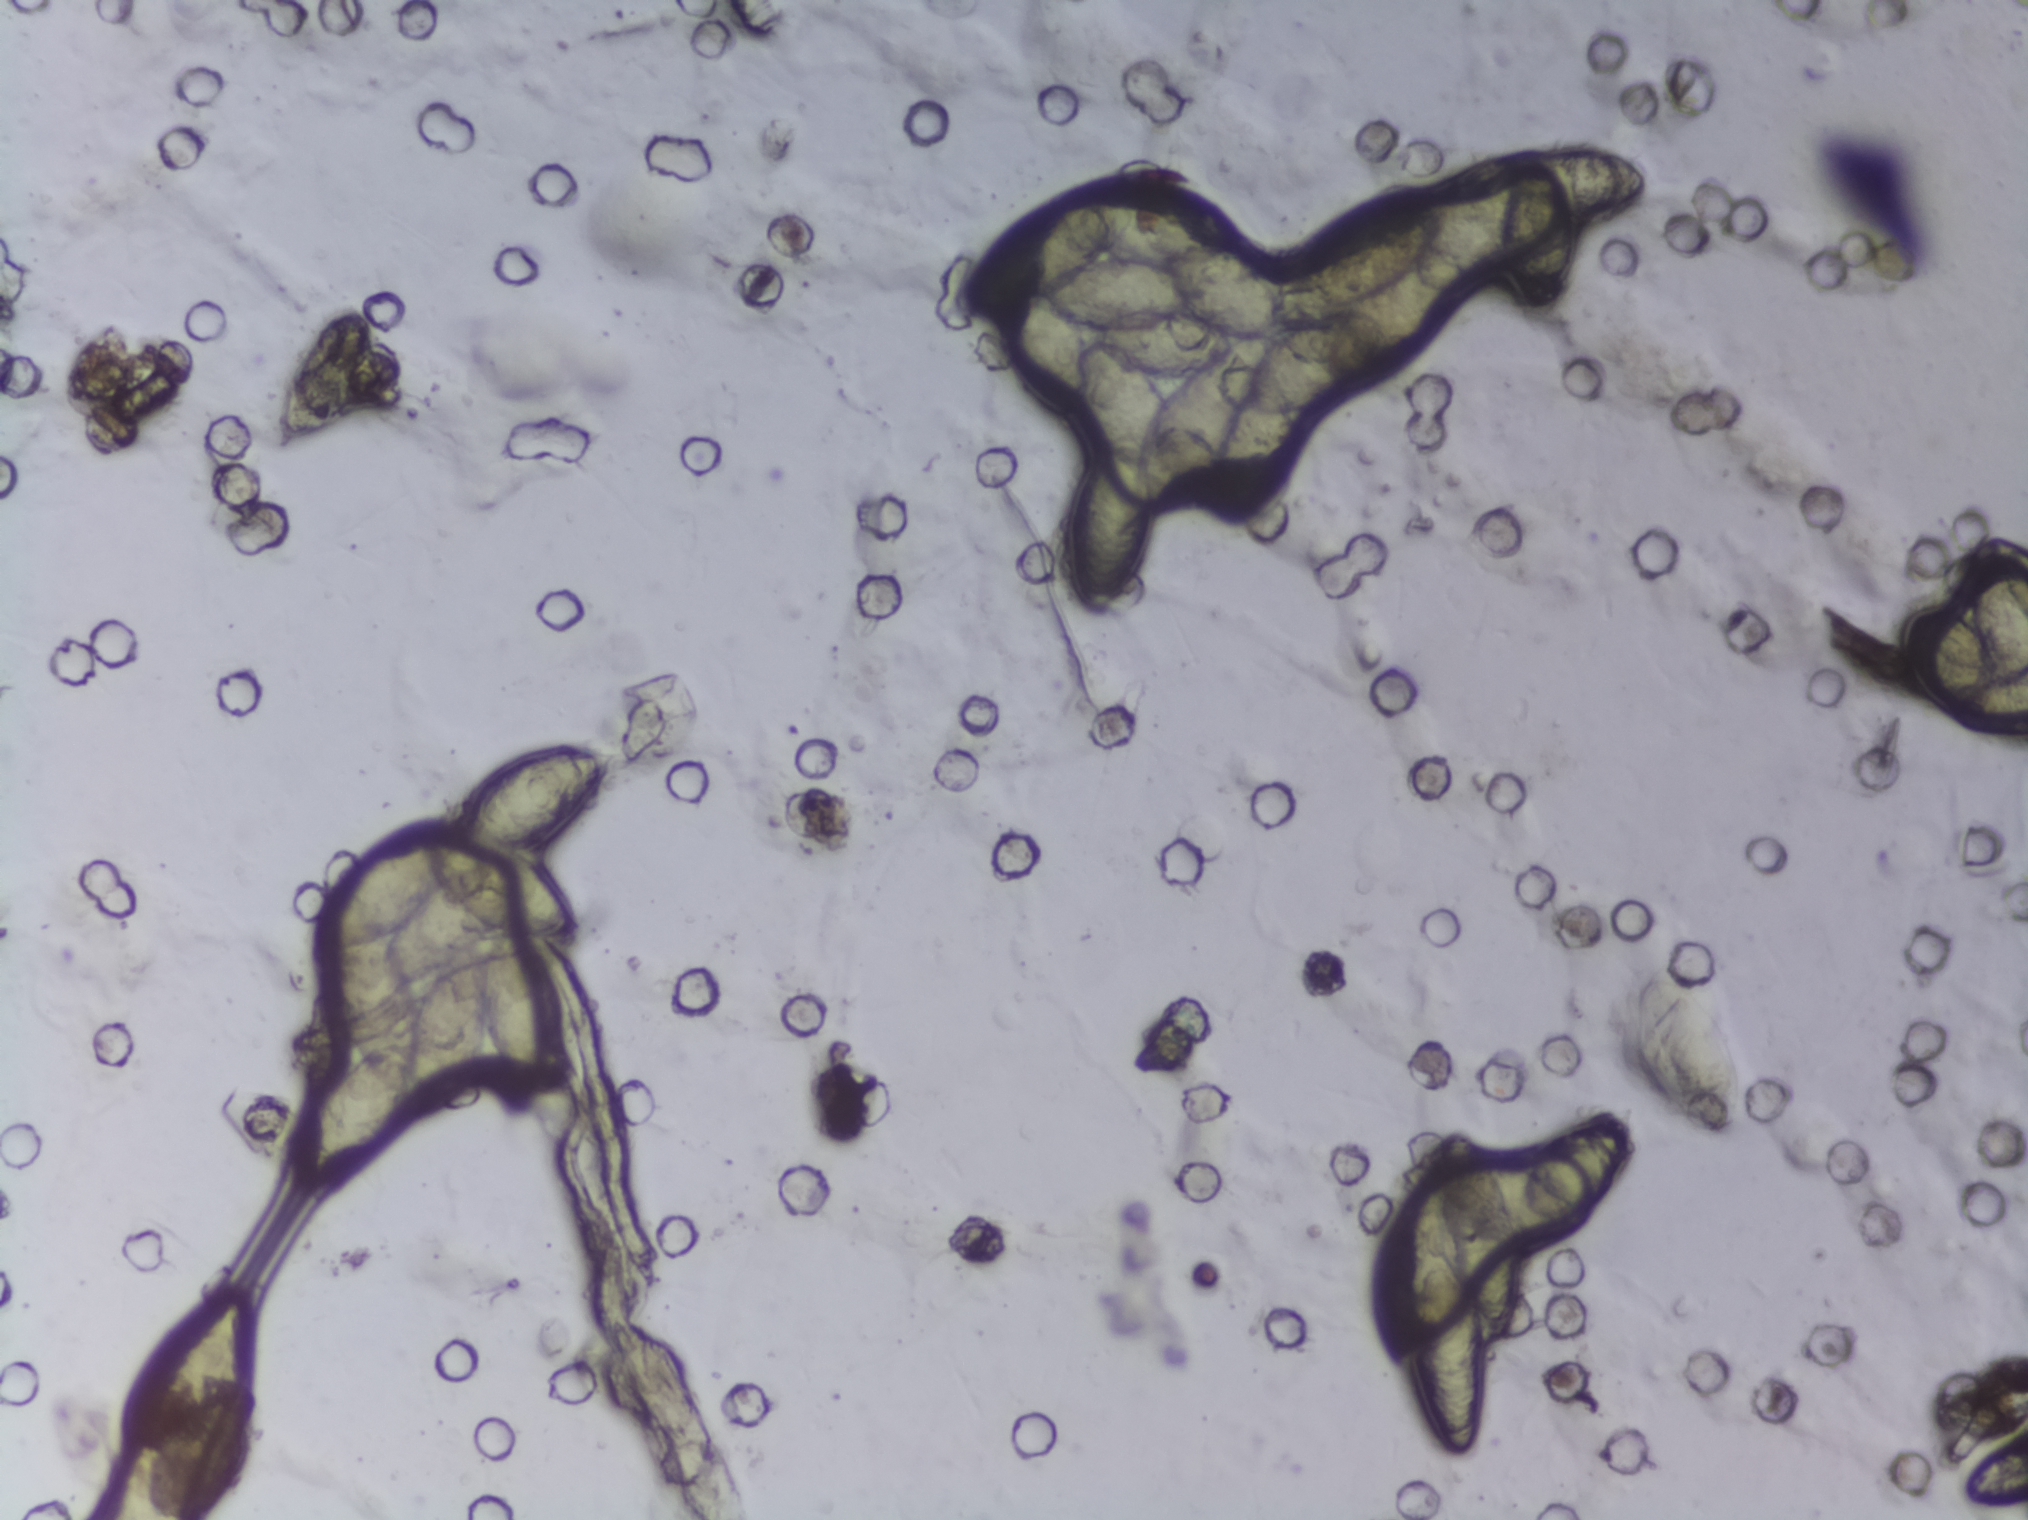
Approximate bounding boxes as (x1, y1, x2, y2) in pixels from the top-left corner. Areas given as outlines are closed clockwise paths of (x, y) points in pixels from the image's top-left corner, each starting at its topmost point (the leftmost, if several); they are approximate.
Areas outlined as Schistosoma eggs, left to right:
1. box (276, 309, 375, 450)
2. outline (594, 744), (620, 748), (600, 796), (573, 824), (526, 845), (555, 870), (584, 921), (575, 940), (532, 945), (567, 1009), (569, 1081), (547, 1092), (530, 1088), (506, 1066), (488, 1030), (485, 1061), (467, 1096), (439, 1109), (412, 1107), (398, 1133), (365, 1163), (323, 1180), (304, 1180), (300, 1143), (306, 1108), (314, 1106), (336, 1062), (350, 1056), (324, 1014), (318, 965), (308, 947), (310, 924), (322, 903), (376, 837), (403, 821), (440, 813), (494, 760) (eggs clustered together)
3. outline (1519, 145), (1544, 151), (1596, 147), (1635, 162), (1649, 181), (1649, 197), (1621, 215), (1572, 215), (1577, 252), (1557, 319), (1531, 326), (1509, 295), (1501, 251), (1472, 278), (1459, 327), (1429, 354), (1352, 392), (1324, 415), (1292, 420), (1296, 463), (1272, 522), (1254, 535), (1233, 535), (1203, 507), (1187, 514), (1156, 510), (1152, 557), (1125, 604), (1103, 622), (1080, 611), (1064, 582), (1060, 526), (1075, 473), (1101, 441), (1088, 423), (1037, 409), (1004, 352), (997, 310), (961, 300), (969, 261), (1011, 212), (1094, 174), (1142, 171), (1222, 200), (1237, 222), (1234, 251), (1275, 282), (1306, 231), (1339, 208), (1394, 189), (1435, 195), (1454, 170), (1475, 157) (eggs clustered together)
4. outline (1616, 1103), (1630, 1103), (1634, 1110), (1624, 1170), (1578, 1223), (1520, 1251), (1522, 1309), (1512, 1341), (1495, 1343), (1480, 1323), (1479, 1445), (1457, 1462), (1441, 1452), (1427, 1428), (1404, 1353), (1388, 1361), (1371, 1347), (1369, 1291), (1381, 1239), (1446, 1129), (1463, 1129), (1491, 1153), (1514, 1203), (1536, 1143)
5. box (1633, 978, 1742, 1140)
6. box (1901, 534, 2027, 735) (reaching the right edge of the frame)
A single outlined area may contain several eggs.
Urine filtration membrane under a 4× objective, photographed by an automated digital microscope.